One field of view of a urine filter membrane, 4× objective, 2028 × 1520 pixels.
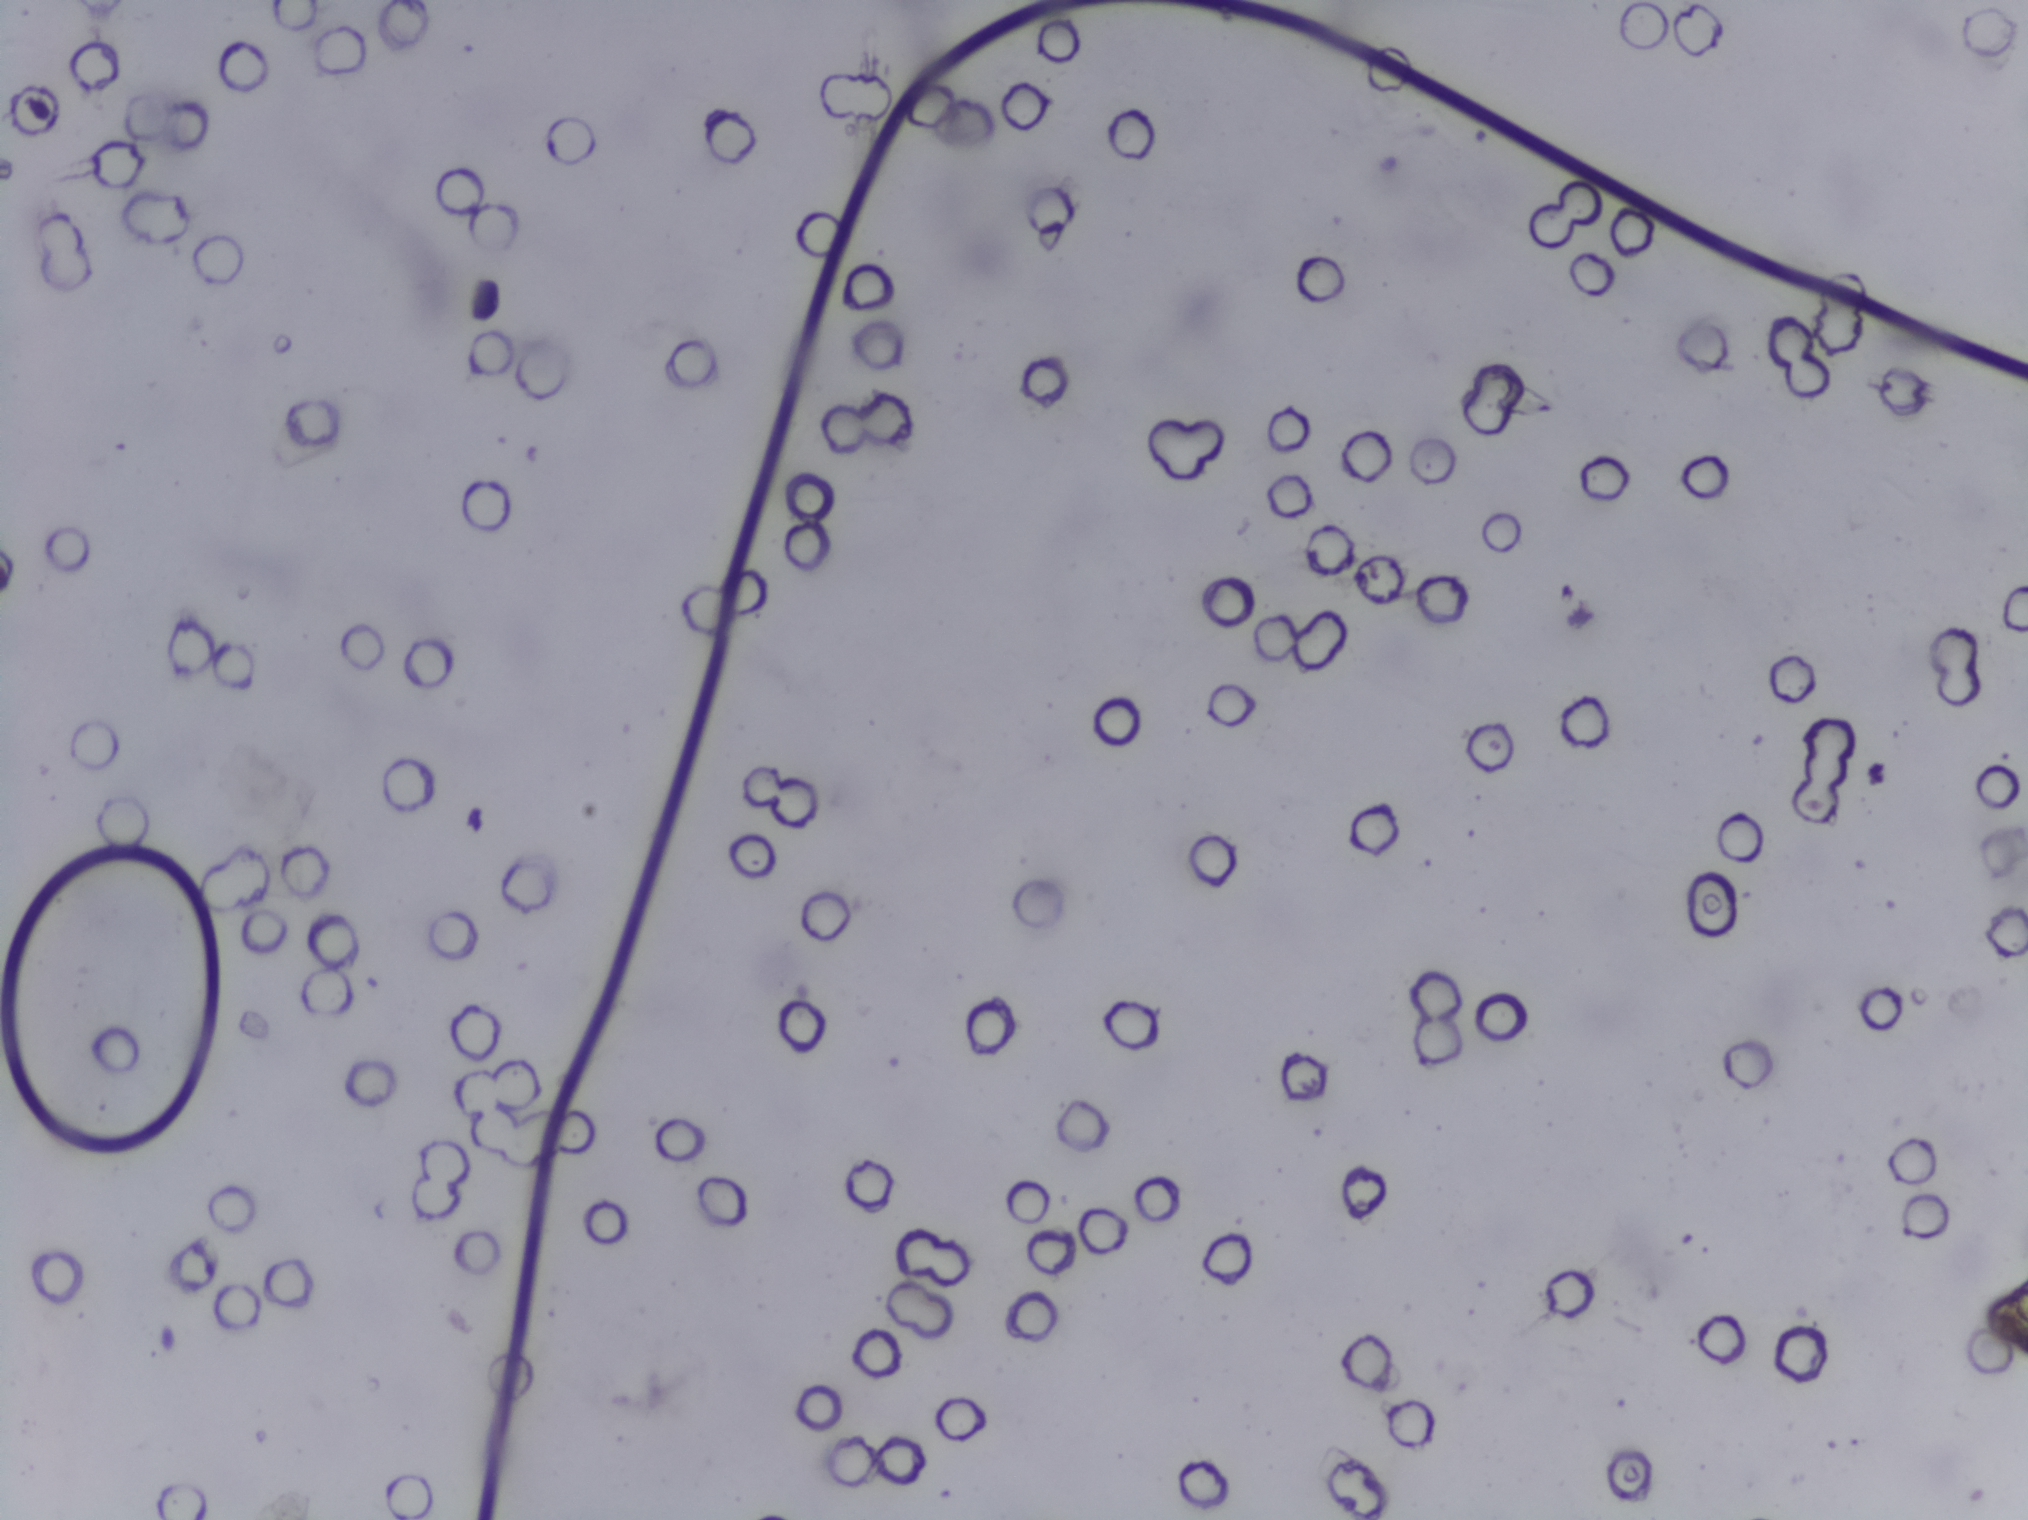
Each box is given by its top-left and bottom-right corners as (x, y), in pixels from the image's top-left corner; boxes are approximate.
No Schistosoma egg is outlined in this image's expert annotation.